One field of view of a urine filter membrane, 4× objective, 2028 × 1520 pixels.
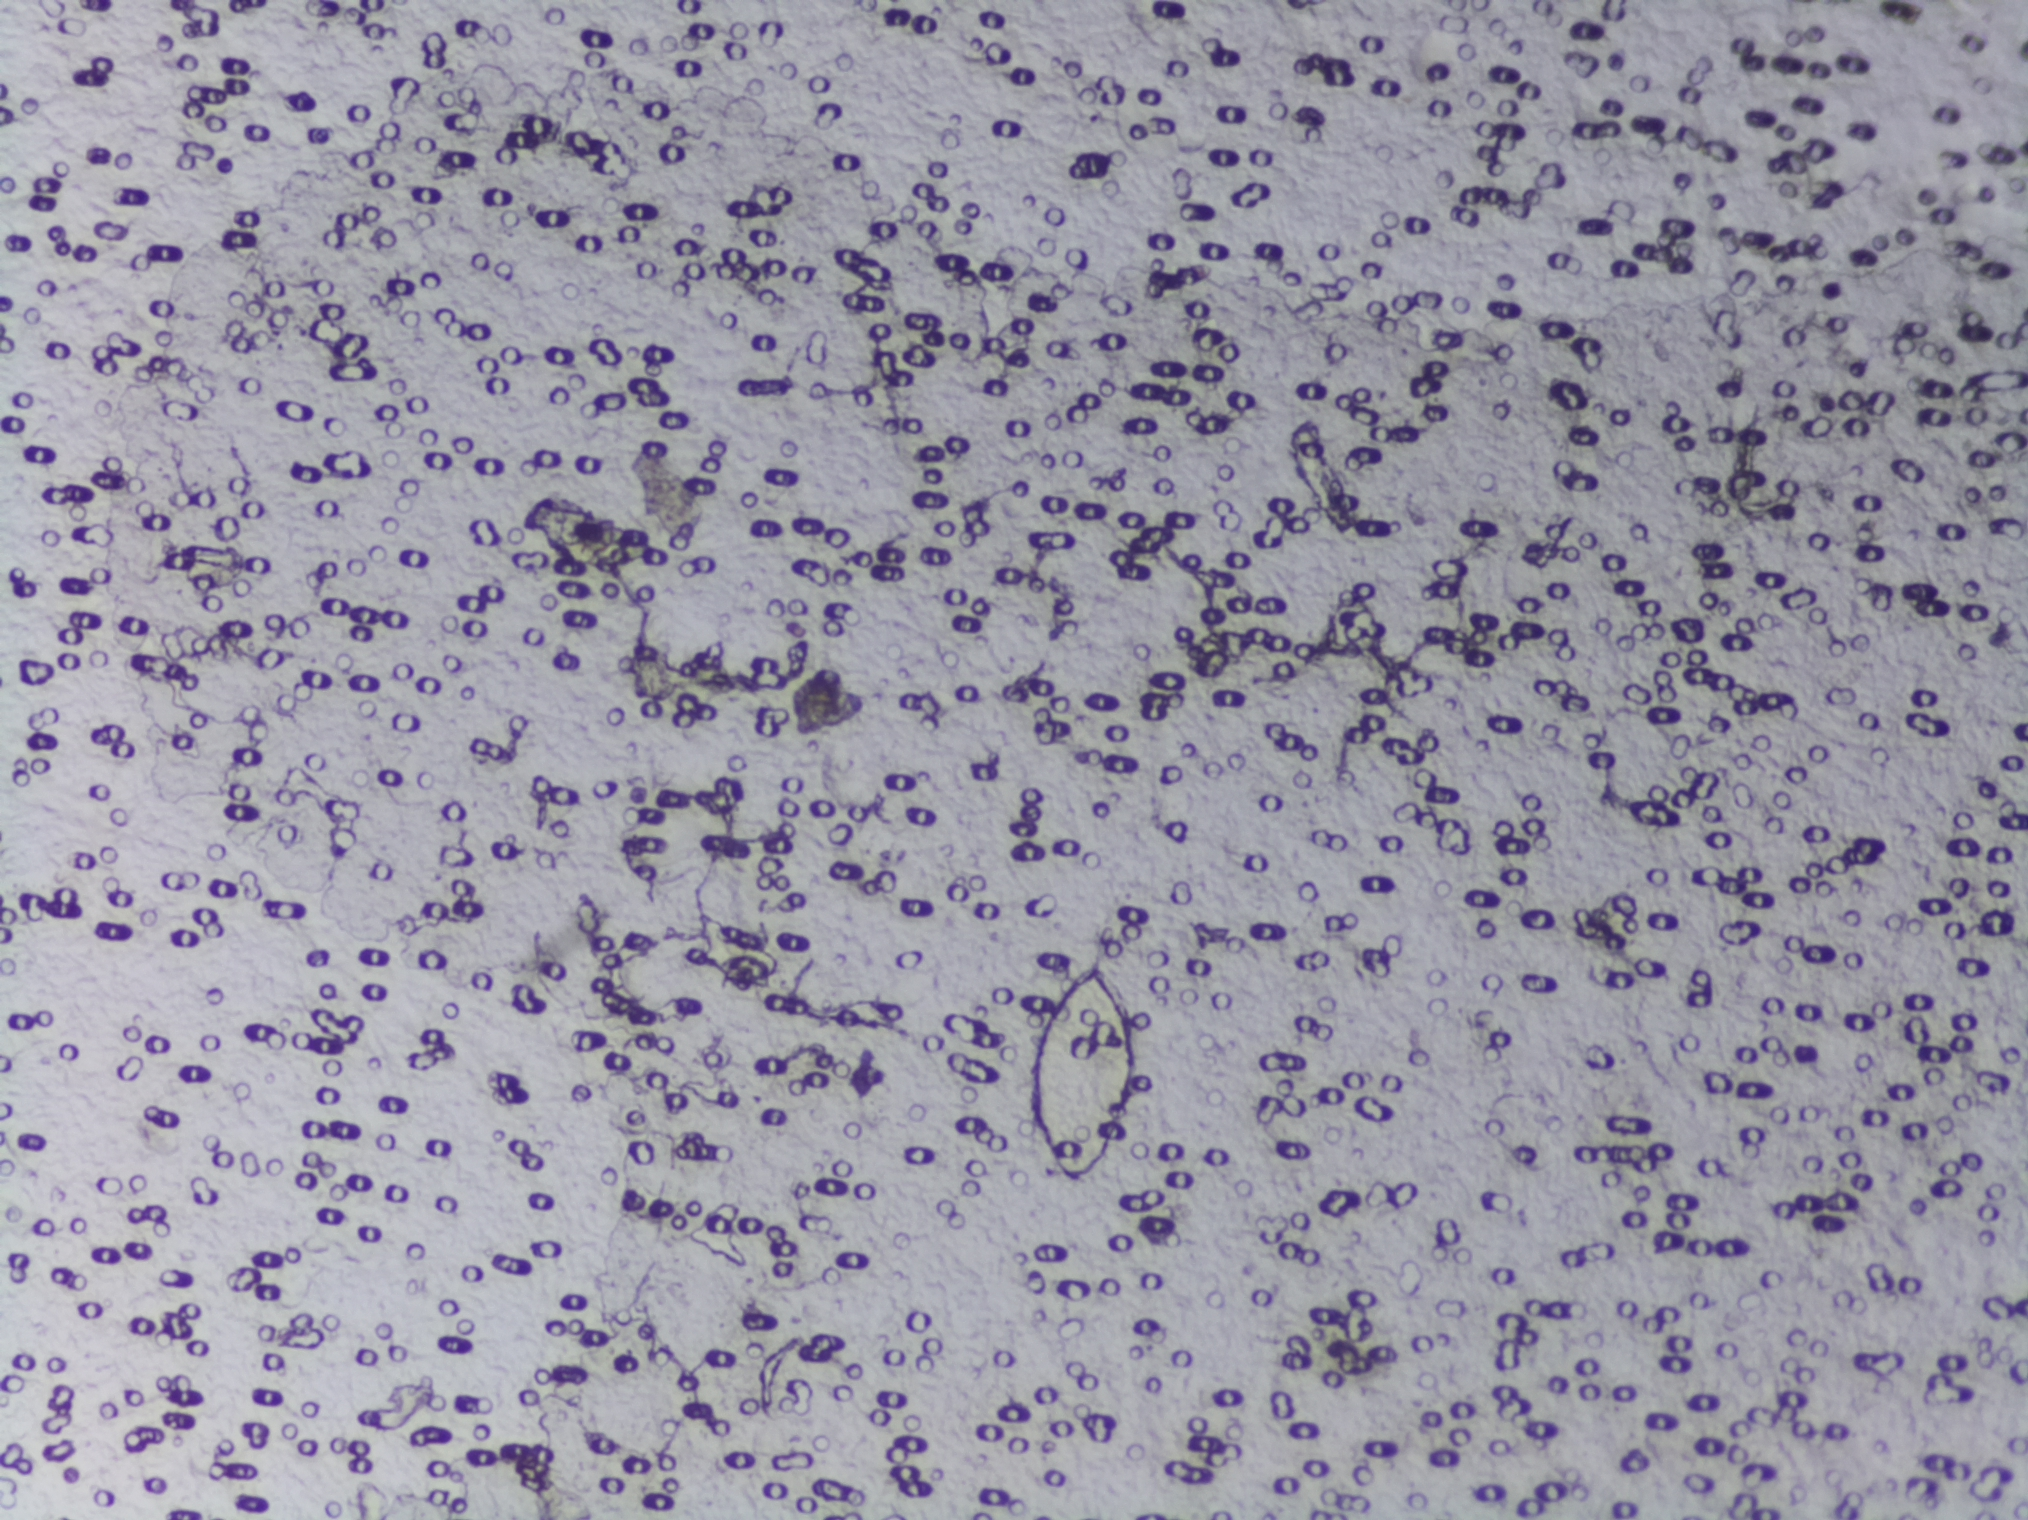
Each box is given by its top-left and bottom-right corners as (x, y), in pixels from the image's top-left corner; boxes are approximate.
Schistosoma eggs are outlined in one area of this image: top-left (1027, 965), bottom-right (1139, 1185). About 0.6% of the image's pixels are marked (the marked pixels themselves, not the box around them). A single outlined area may contain several eggs.